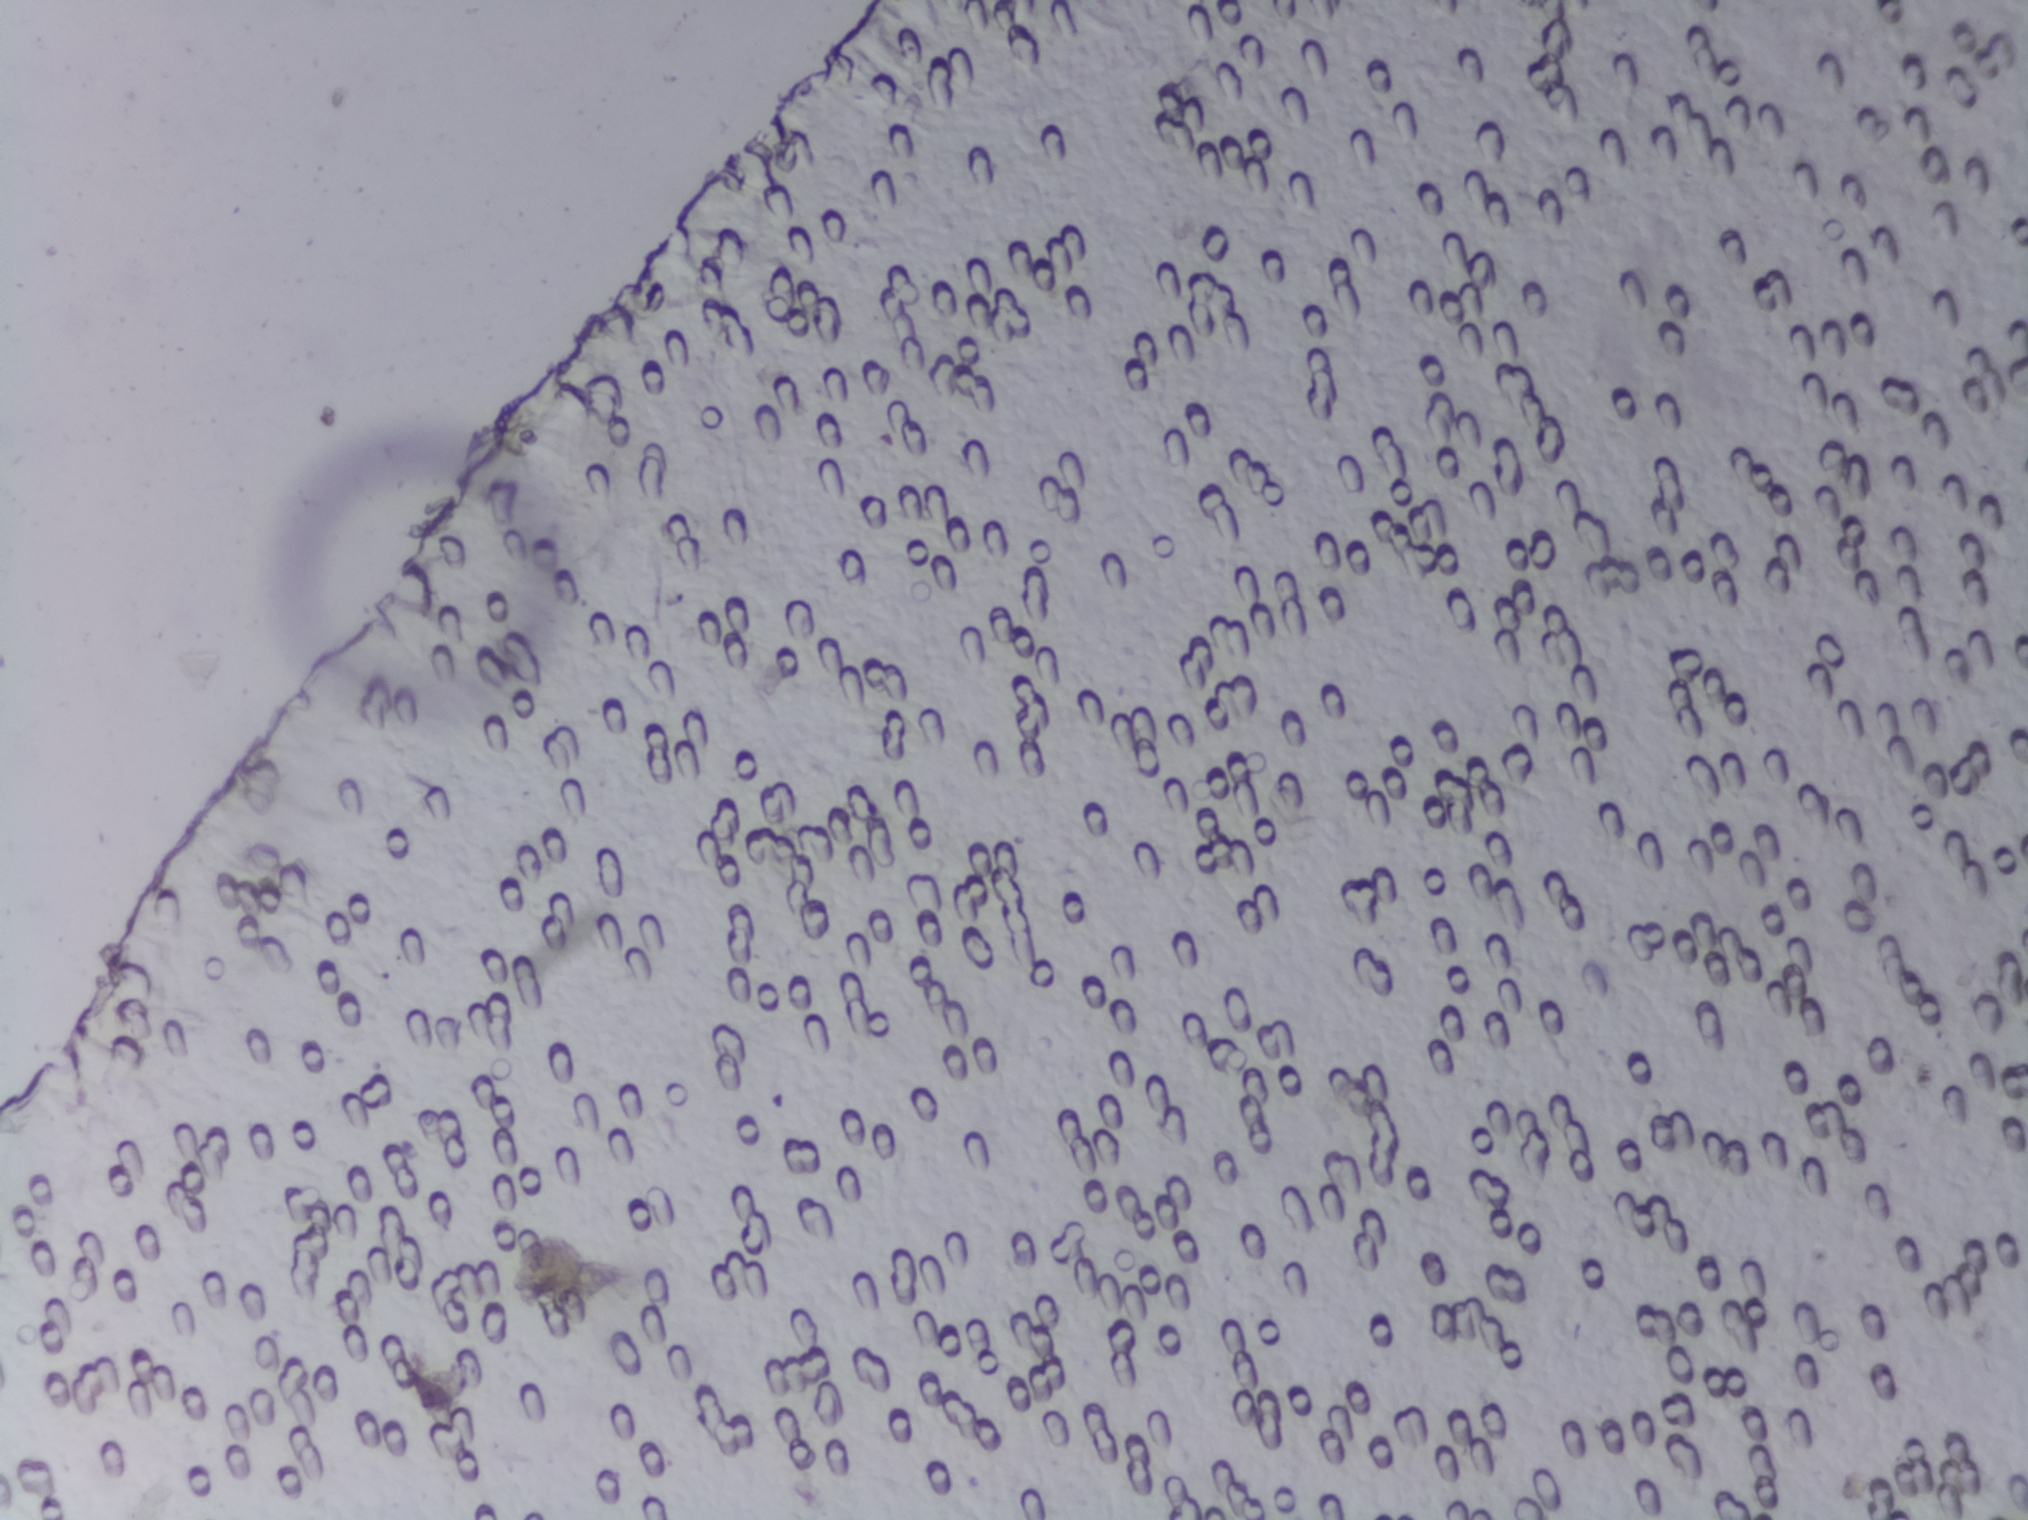
Urine filtration membrane under a 4× objective, photographed by an automated digital microscope.
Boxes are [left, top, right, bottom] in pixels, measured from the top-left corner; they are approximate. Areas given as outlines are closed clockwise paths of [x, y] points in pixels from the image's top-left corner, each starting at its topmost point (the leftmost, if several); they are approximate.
The expert annotation marks no Schistosoma egg in this field of view.